One field of view of a urine filter membrane, 4× objective, 2028 × 1520 pixels.
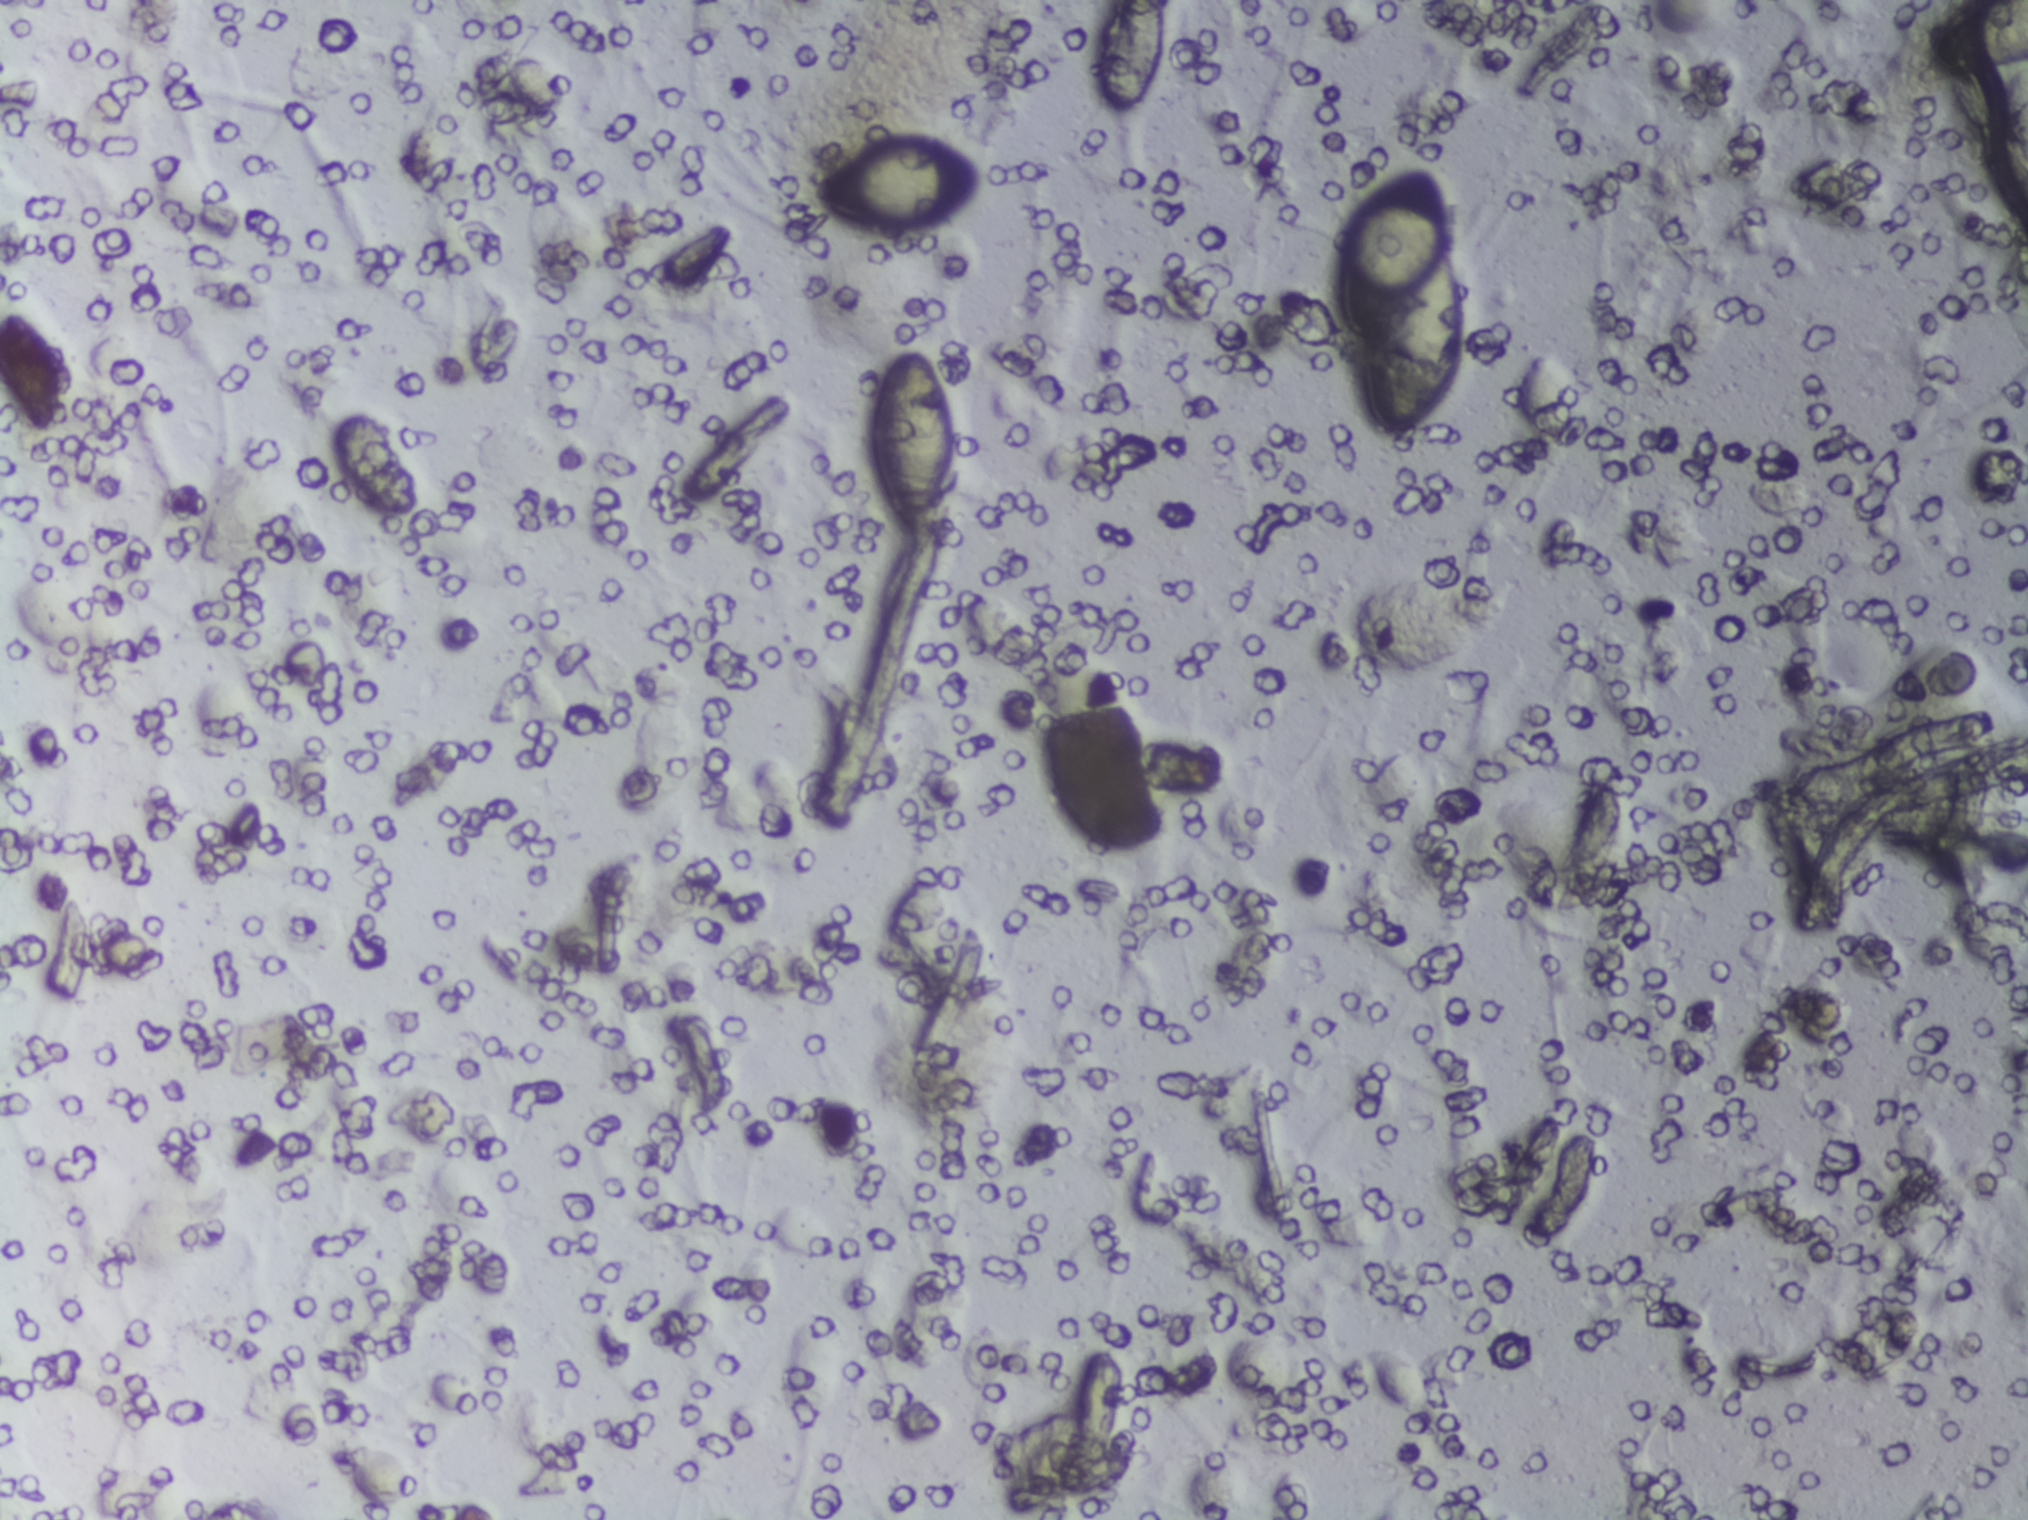
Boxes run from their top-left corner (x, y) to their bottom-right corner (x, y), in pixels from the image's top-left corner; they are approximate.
Five areas of this image are outlined as Schistosoma eggs, from left to right: (808, 140) to (981, 226); (865, 350) to (951, 538); (1100, 0) to (1163, 110) (reaching the top edge of the frame); (1339, 166) to (1465, 438); (1926, 0) to (2027, 223) (reaching the top and right edges of the frame). Eggs that touch can end up inside the same outlined area.